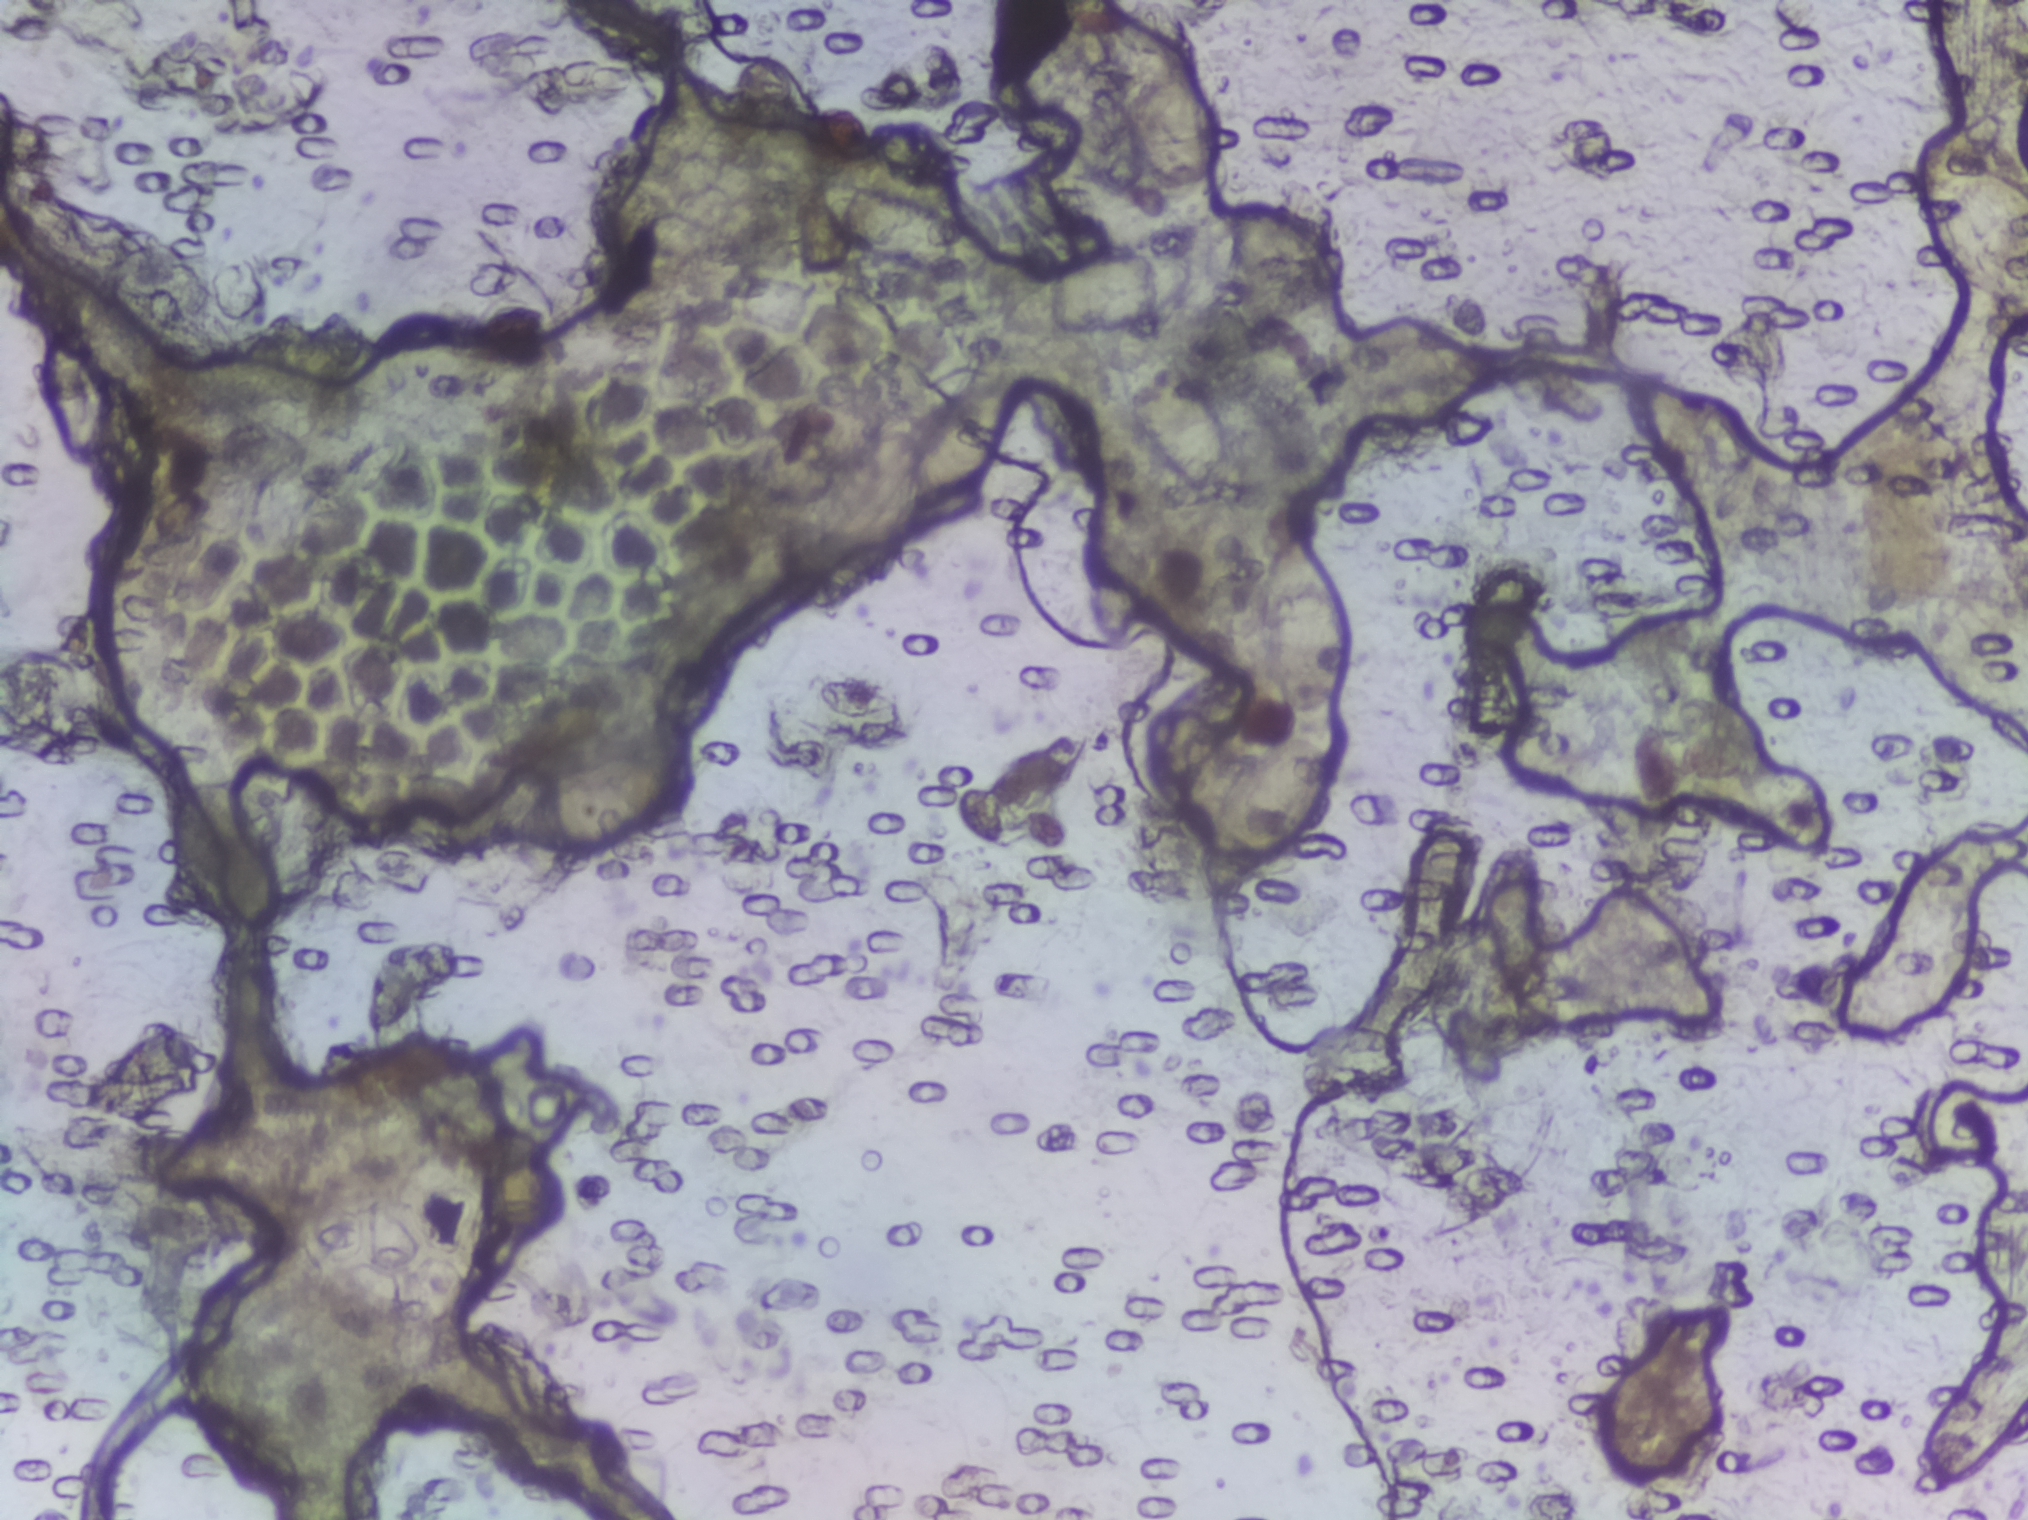
Urine filter membrane photographed through a 4× microscope objective.
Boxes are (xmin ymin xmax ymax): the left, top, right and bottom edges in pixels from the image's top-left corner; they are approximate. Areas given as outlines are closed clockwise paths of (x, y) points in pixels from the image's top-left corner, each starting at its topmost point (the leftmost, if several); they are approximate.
Outlined Schistosoma egg areas, left to right:
1. box (xmin=508 ymin=737 xmax=694 ymax=857)
2. box (xmin=897 ymin=372 xmax=1023 ymax=497)
3. outline (1127, 247), (1178, 251), (1192, 263), (1189, 296), (1142, 327), (1195, 362), (1223, 398), (1240, 441), (1242, 503), (1197, 497), (1150, 459), (1113, 395), (1105, 333), (1045, 342), (1001, 336), (995, 329), (992, 310), (1013, 281), (1052, 263)
4. box (xmin=1118 ymin=16 xmax=1216 ymax=193)
5. box (xmin=1191 ymin=722 xmax=1345 ymax=870)
6. box (xmin=1256 ymin=528 xmax=1348 ymax=719)
7. box (xmin=1923 ymin=140 xmax=2027 ymax=315) (reaching the right edge of the frame)
An outlined area can hold more than one egg.